Microscope photograph (4× objective) of a membrane that a urine sample was filtered through. The image covers about 1.5 × 1.1 mm of the membrane.
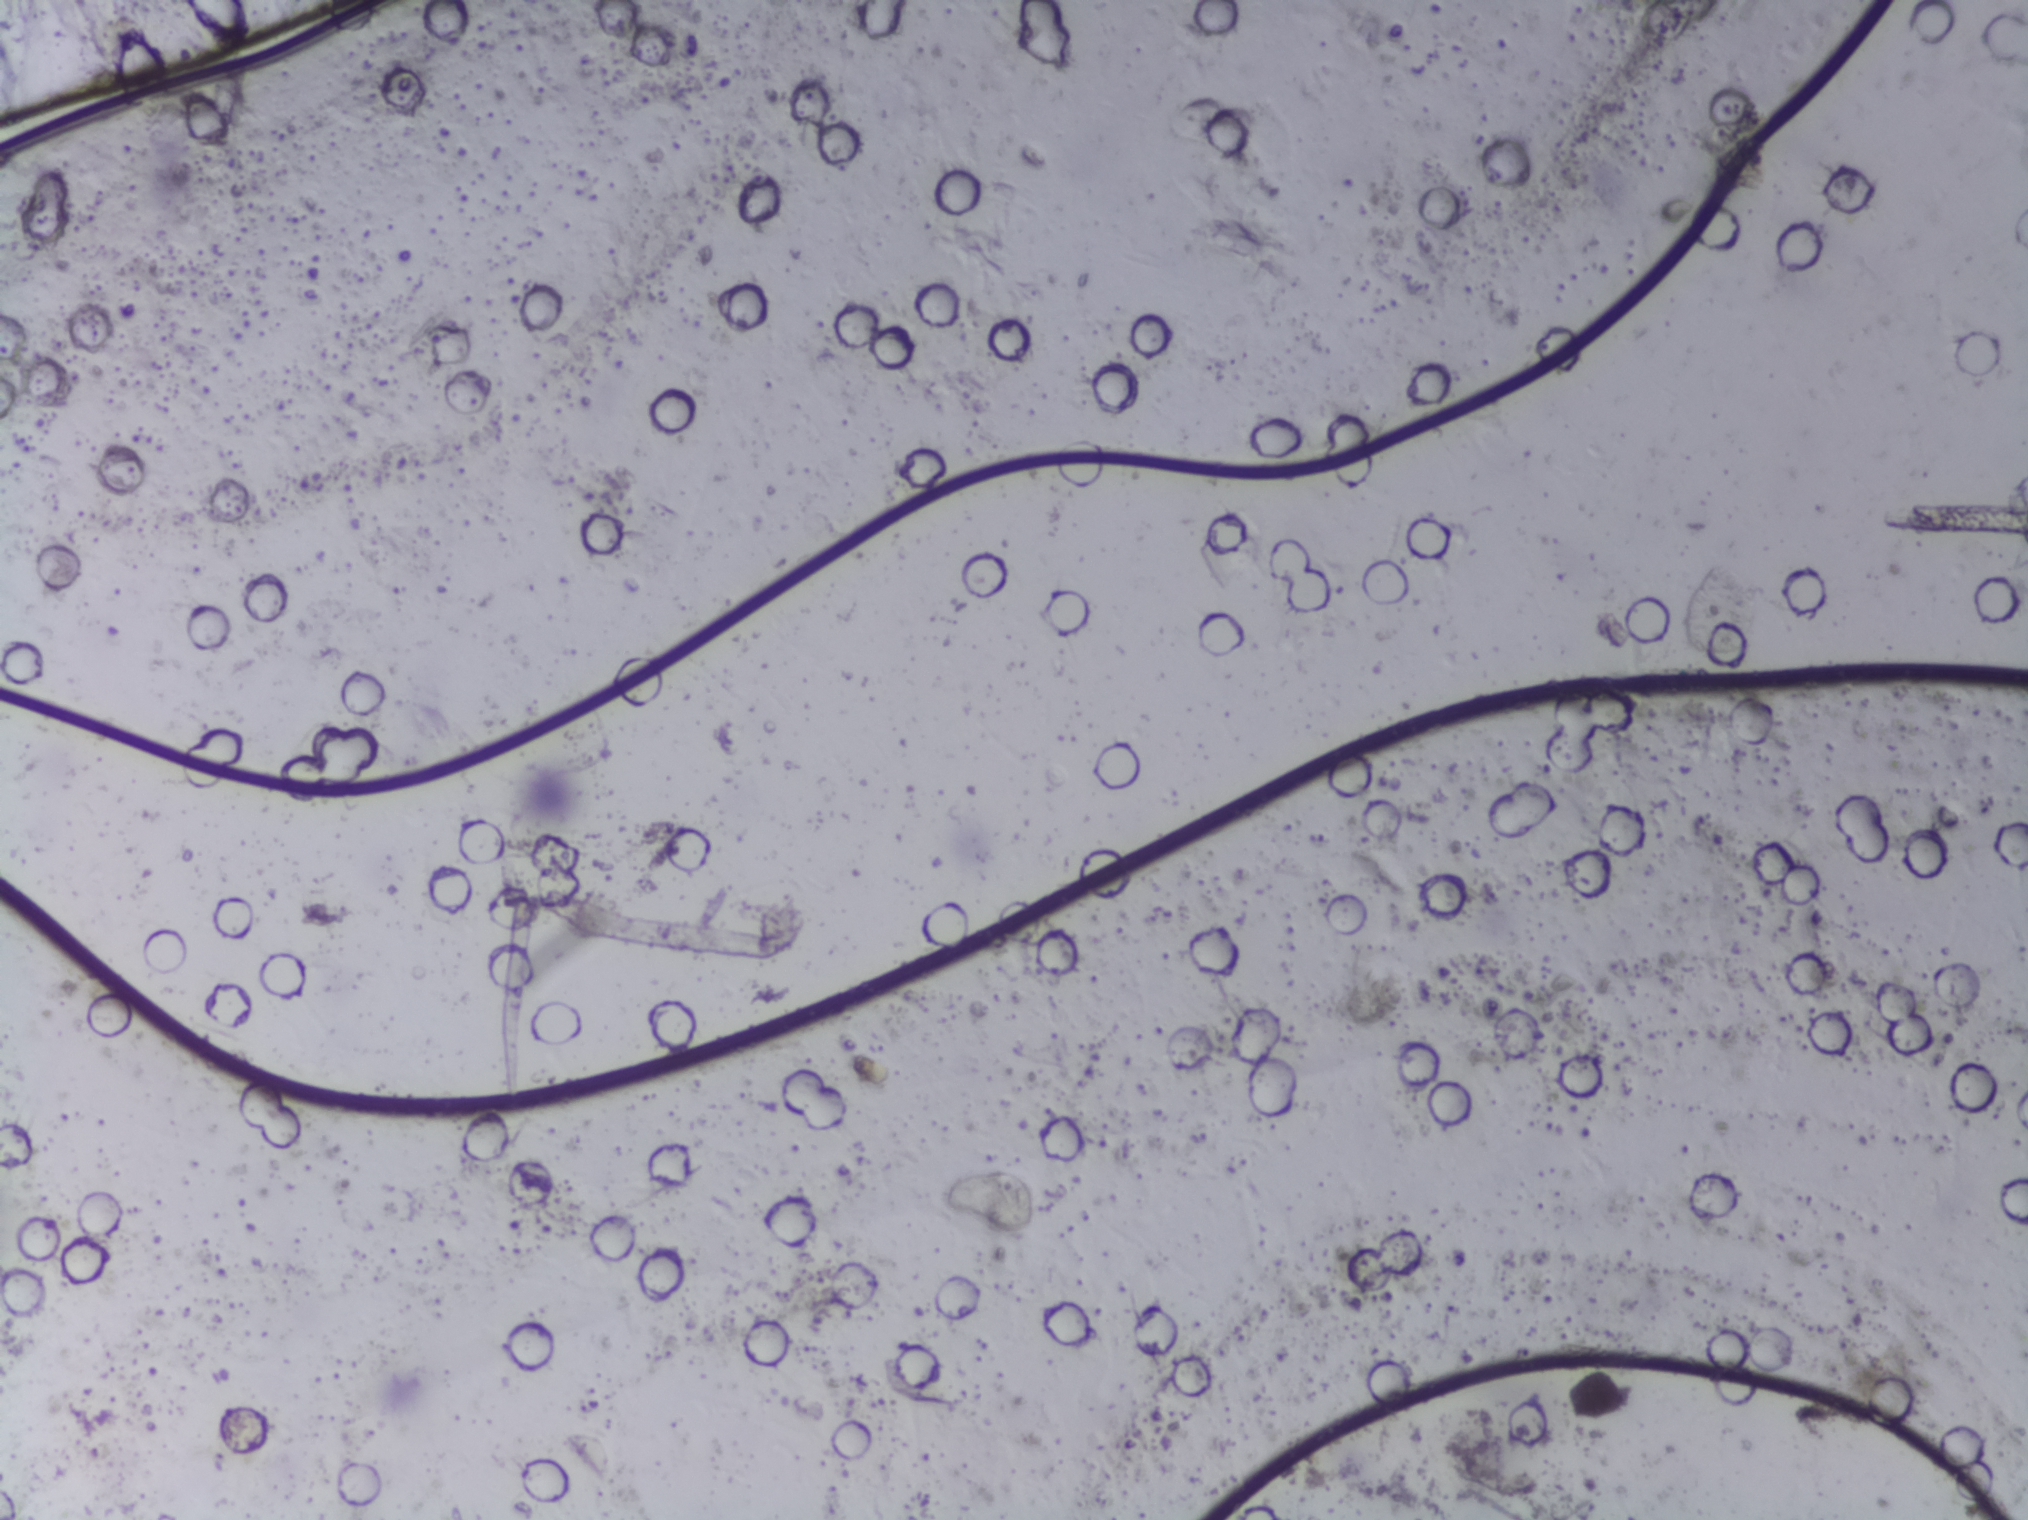
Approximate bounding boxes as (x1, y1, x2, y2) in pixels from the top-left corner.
No Schistosoma egg is outlined in this image's expert annotation.